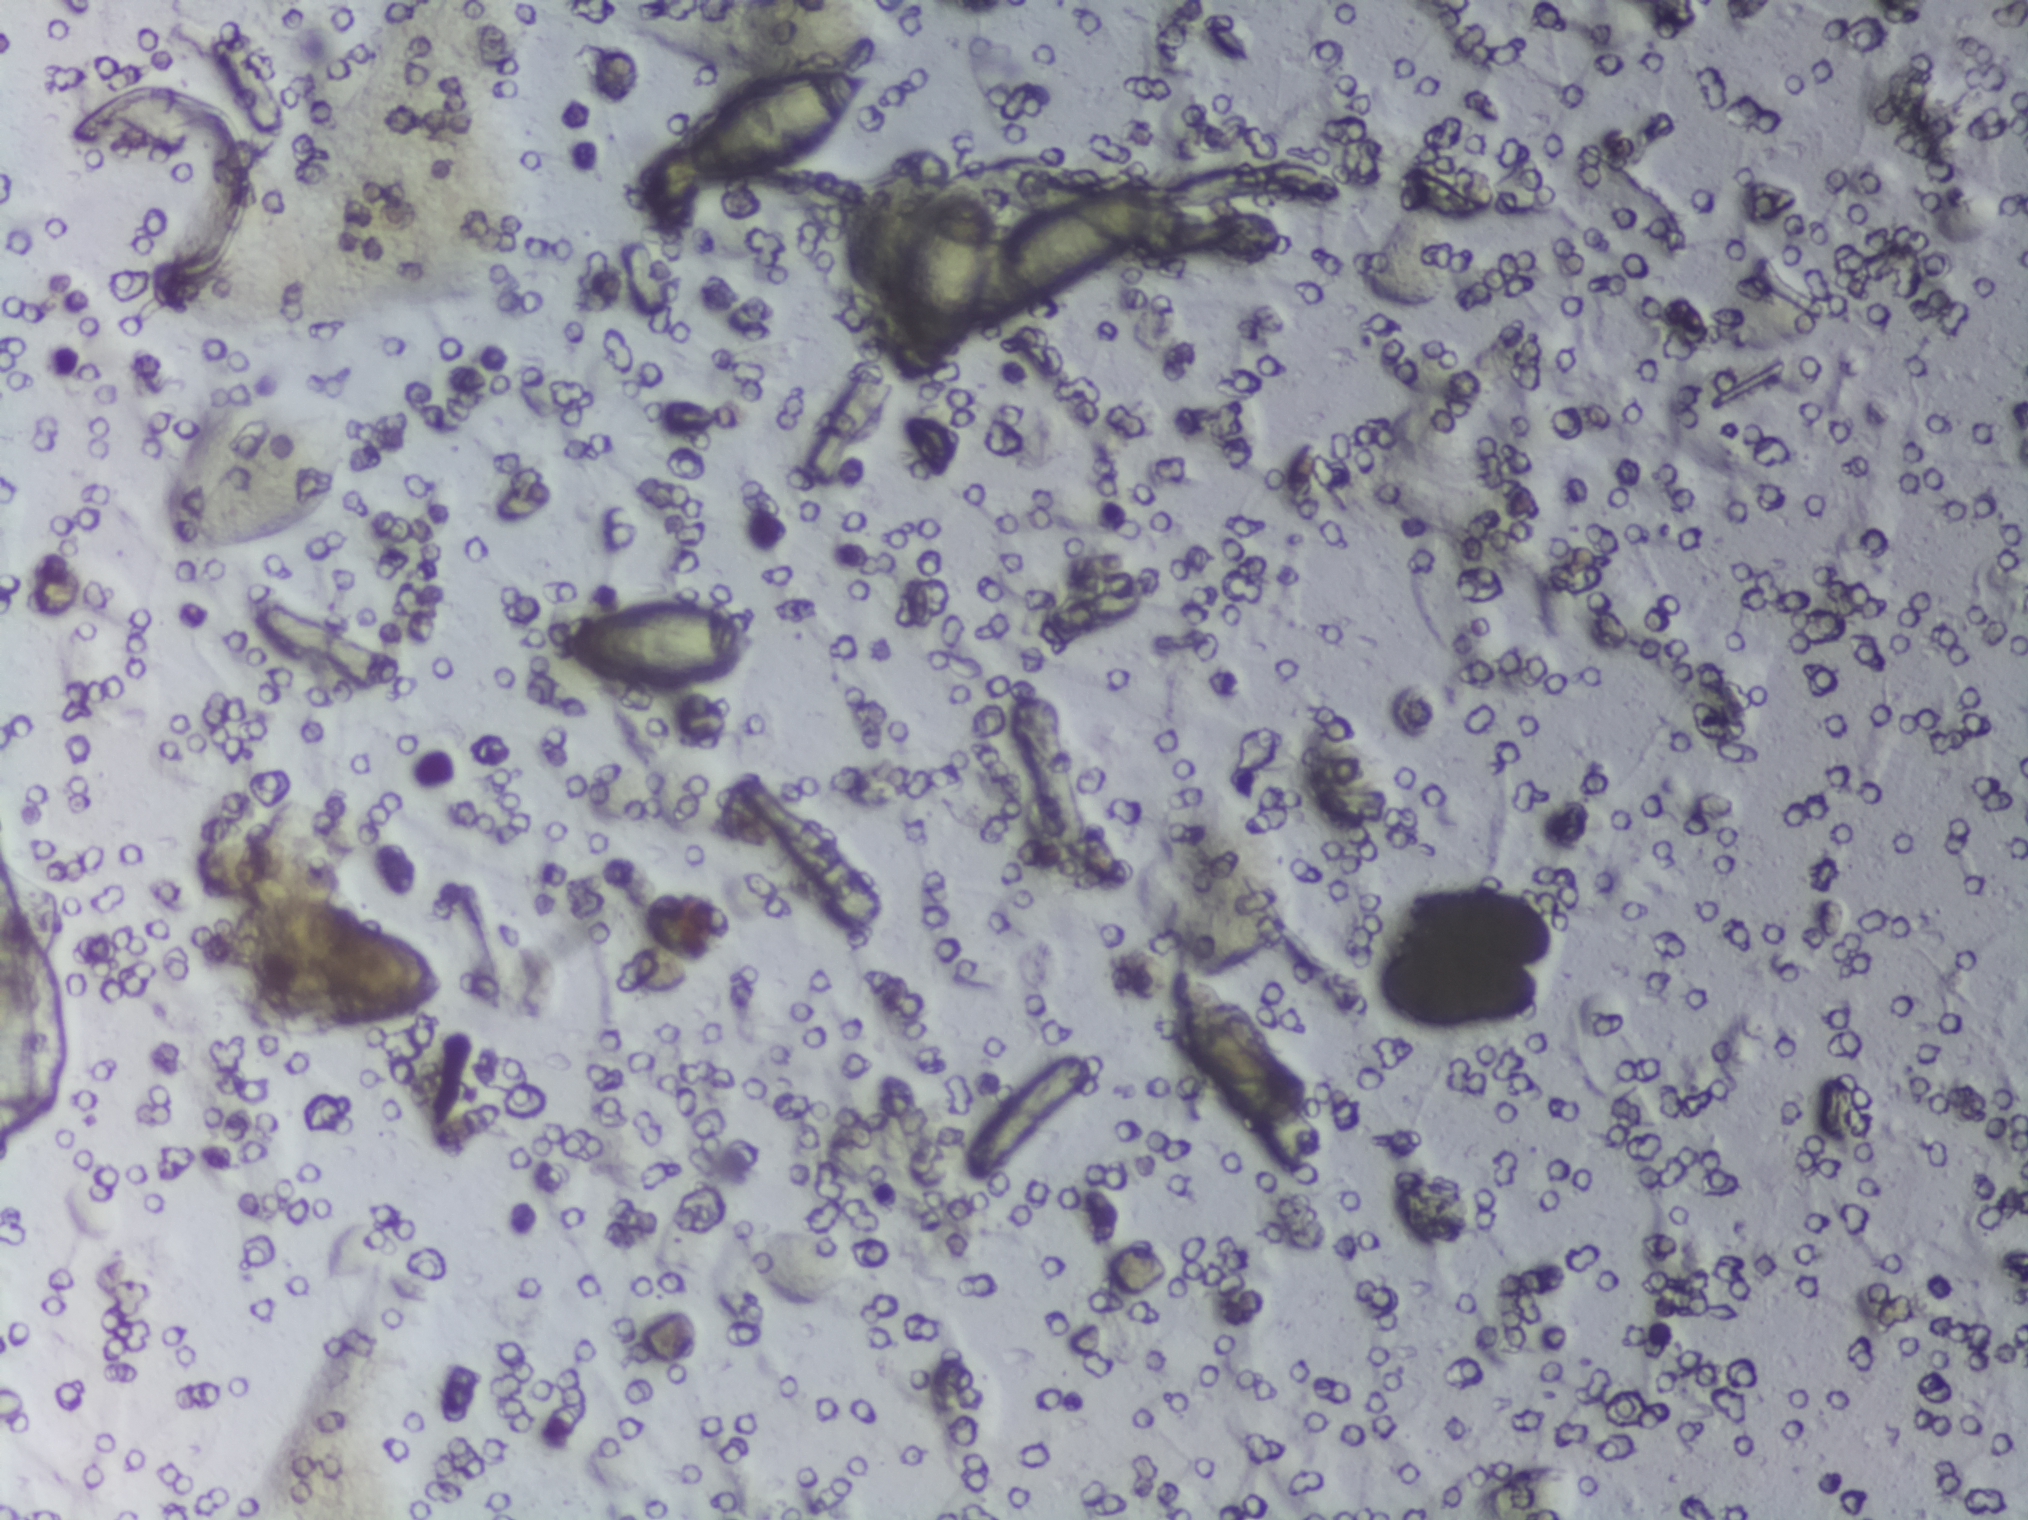
Photograph from an automated digital microscope: urine filter membrane, 4× objective.
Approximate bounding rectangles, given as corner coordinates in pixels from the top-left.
Schistosoma eggs are outlined in five areas of this image, listed from left to right: (x1=188, y1=418, x2=345, y2=549); (x1=244, y1=902, x2=451, y2=1023); (x1=556, y1=600, x2=760, y2=689); (x1=675, y1=71, x2=865, y2=187); (x1=894, y1=182, x2=1152, y2=375). Eggs that touch can end up inside the same outlined area.